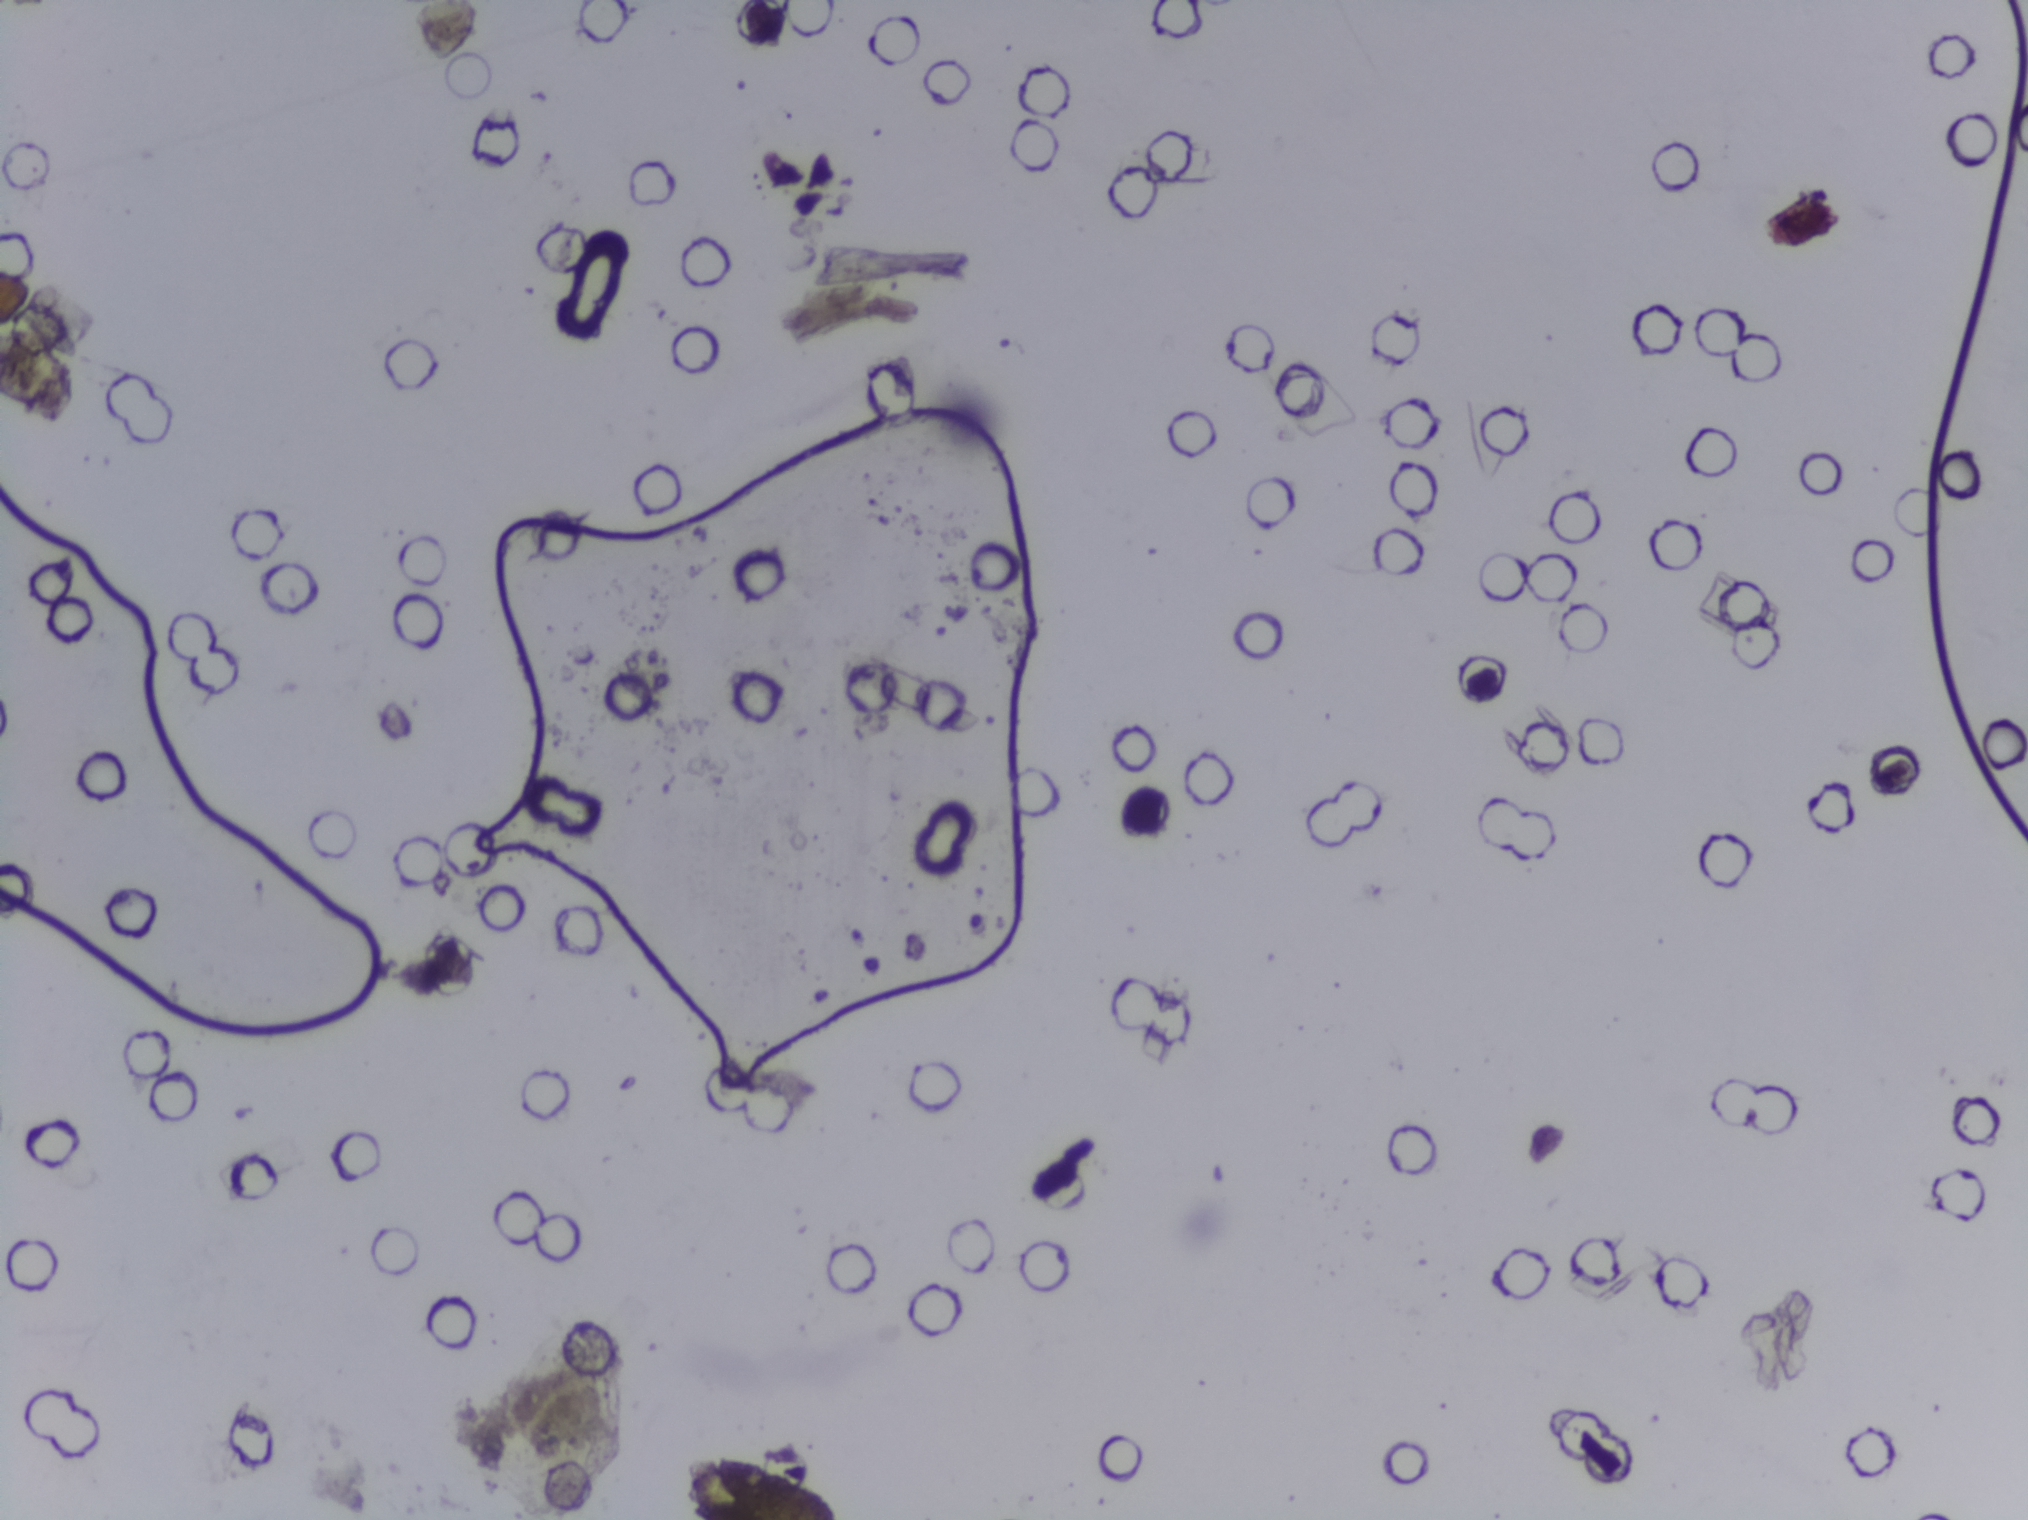
Urine filter membrane photographed through a 4× microscope objective.
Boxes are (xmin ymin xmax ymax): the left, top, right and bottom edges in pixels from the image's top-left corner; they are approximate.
The expert annotation outlines no Schistosoma egg in this image.